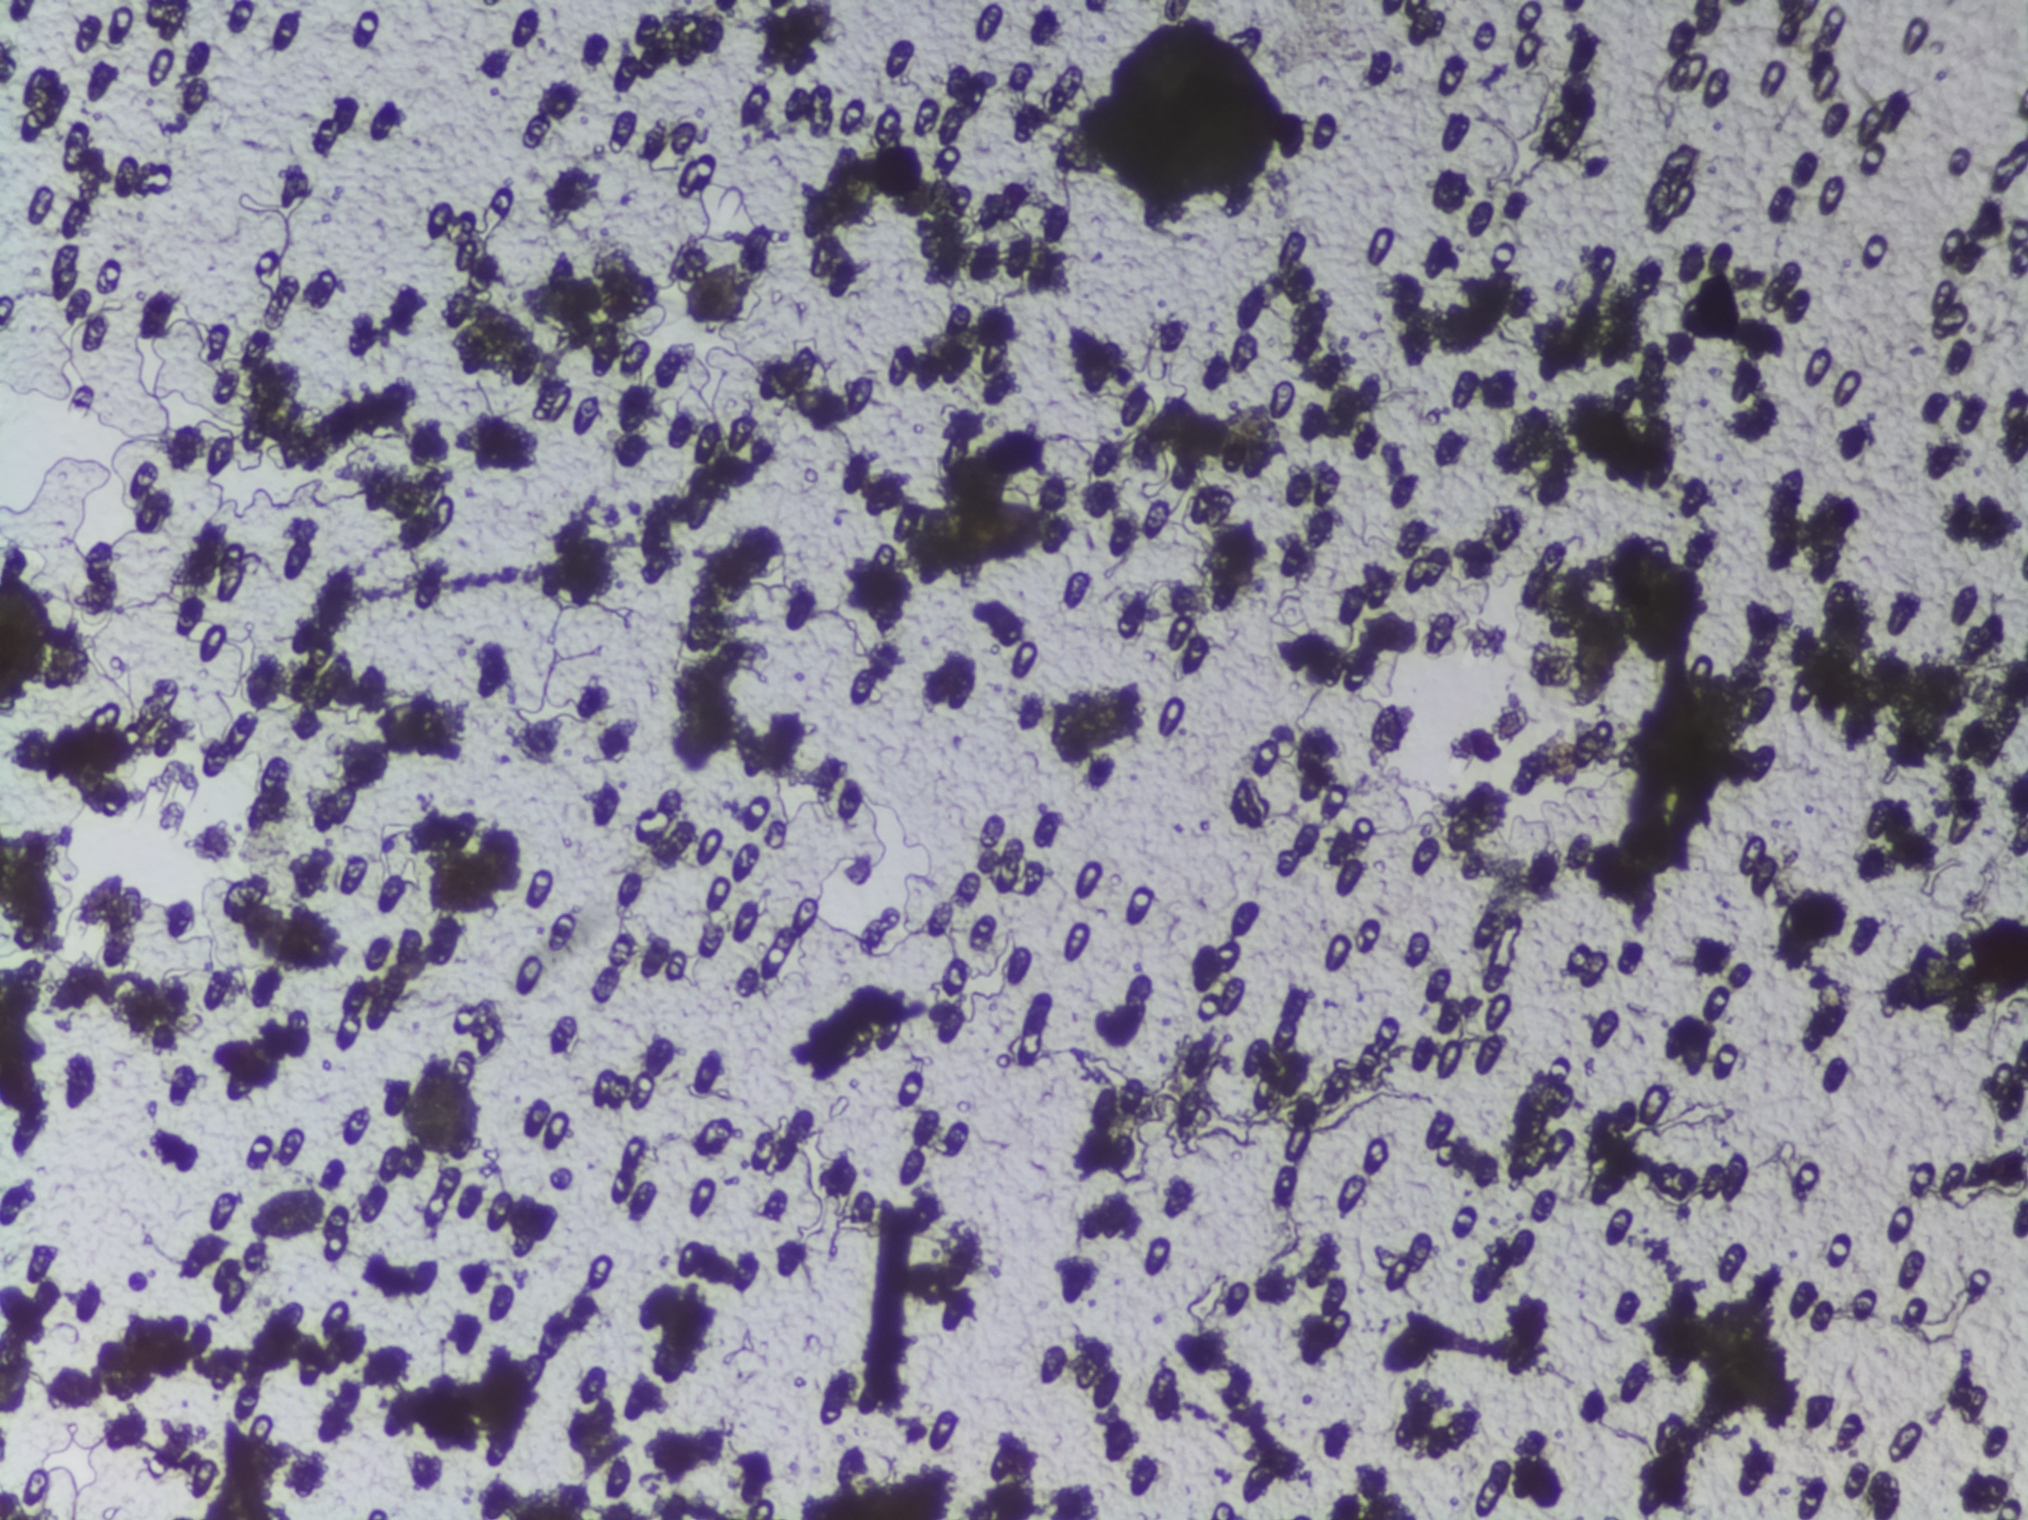
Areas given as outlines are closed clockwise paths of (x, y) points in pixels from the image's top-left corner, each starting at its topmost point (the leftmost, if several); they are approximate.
Schistosoma eggs: none outlined.
One field of view of a urine filter membrane, 4× objective, 2028 × 1520 pixels.